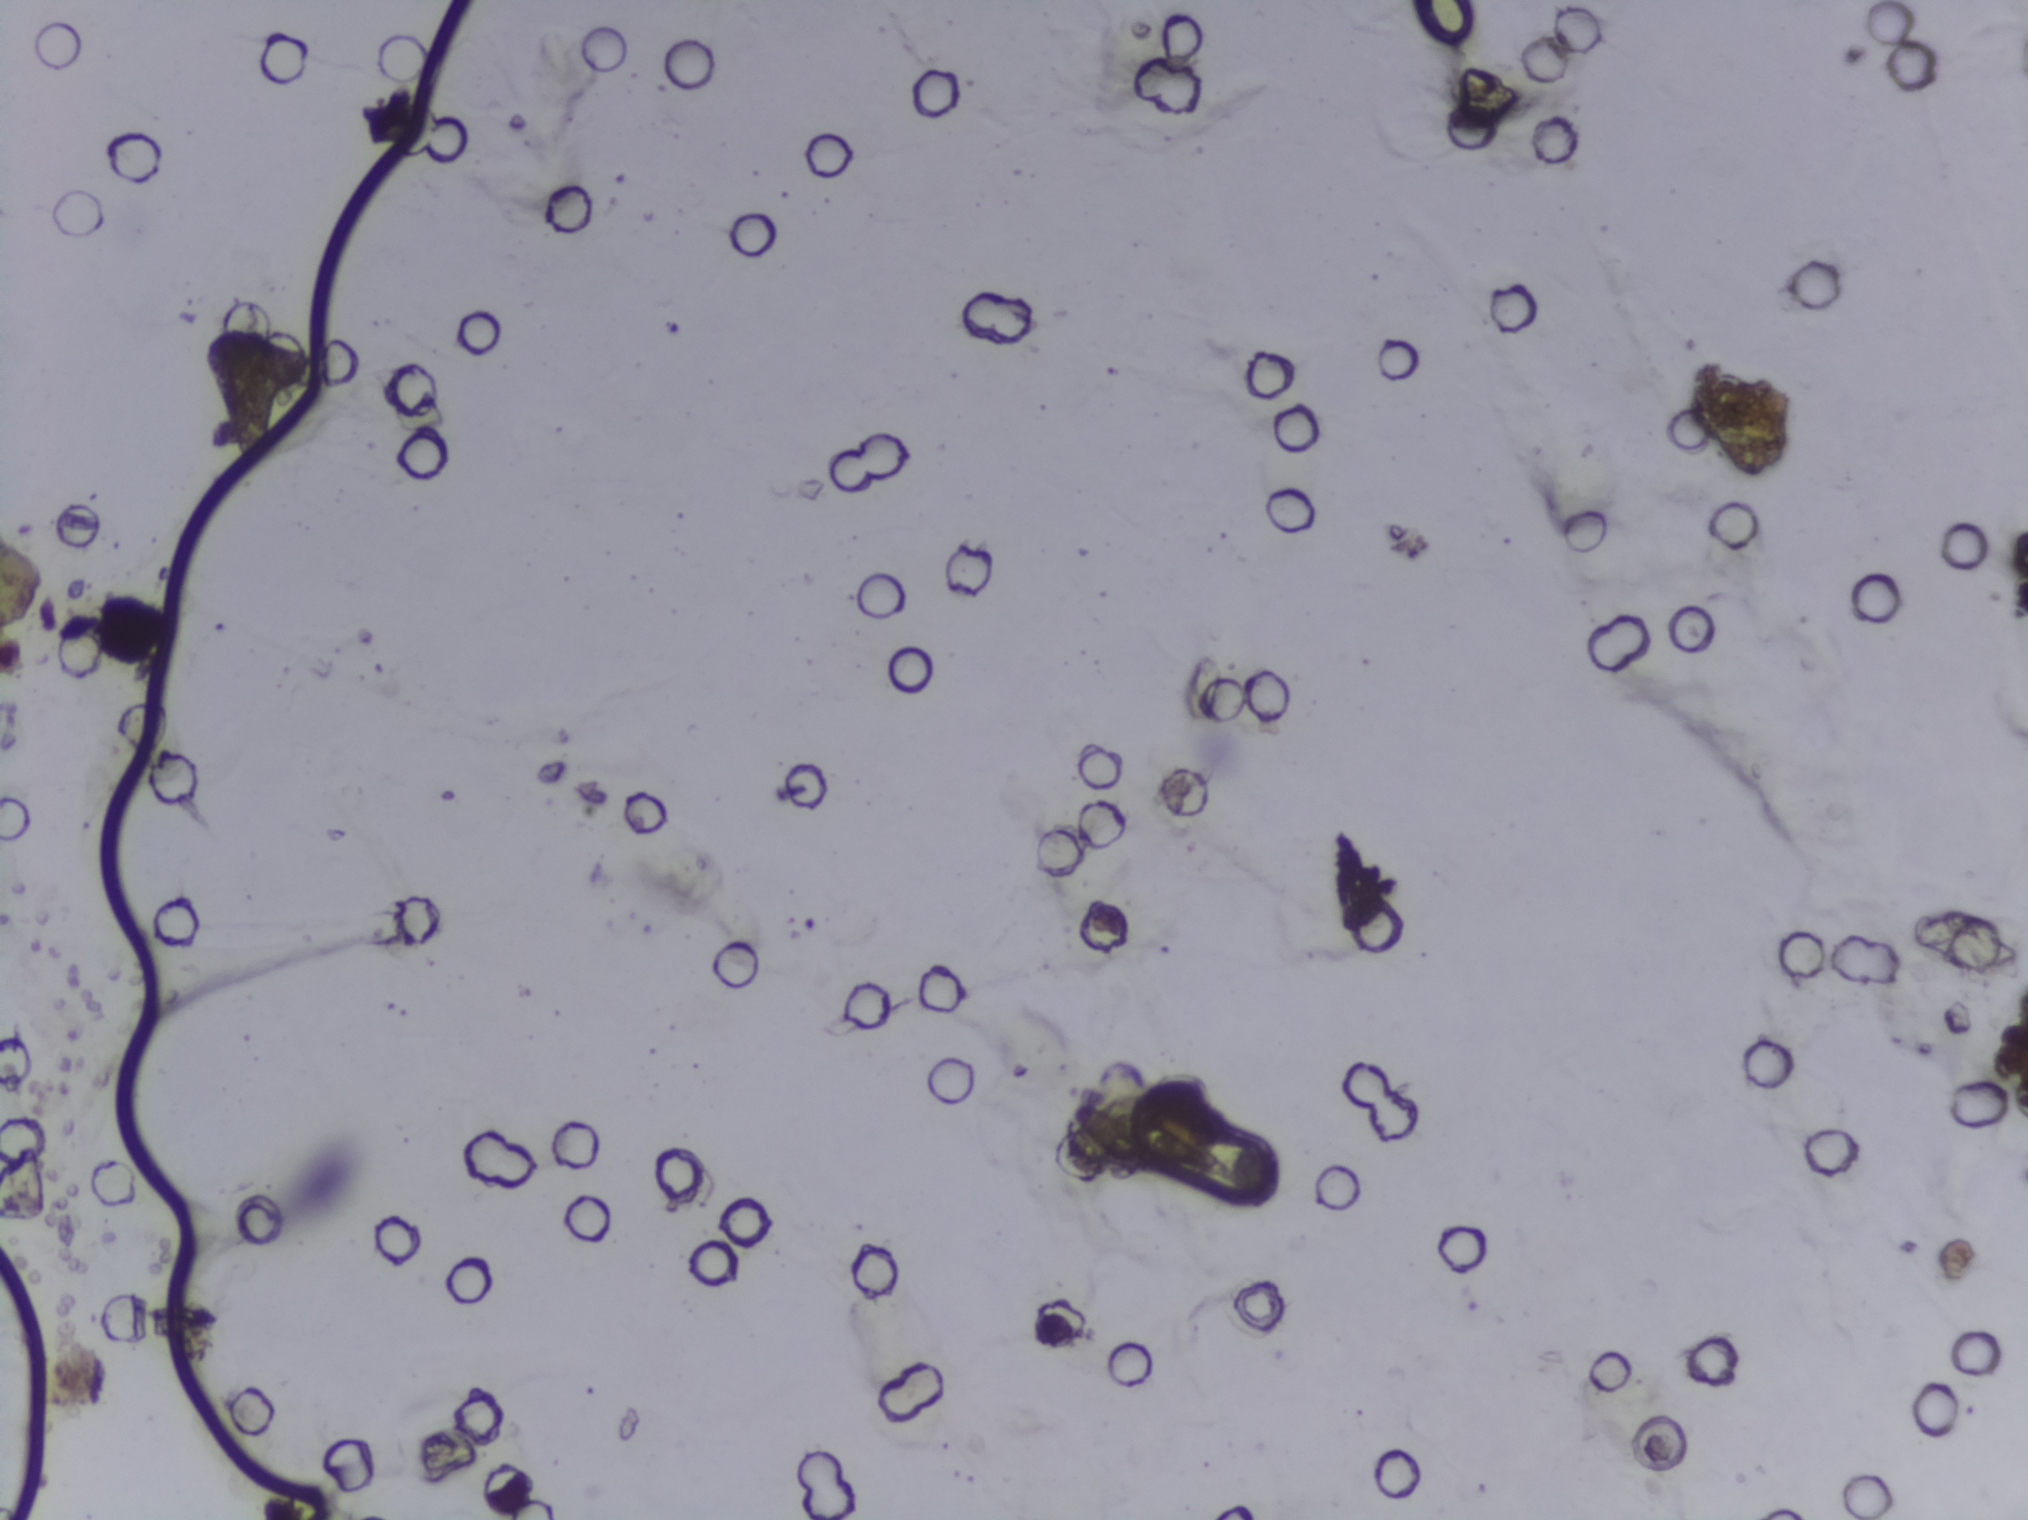
Urine filter membrane photographed through a 4× microscope objective. The image covers about 1.5 × 1.1 mm of the membrane.
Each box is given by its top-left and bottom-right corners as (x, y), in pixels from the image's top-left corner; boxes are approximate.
No Schistosoma egg is outlined in this image's expert annotation.